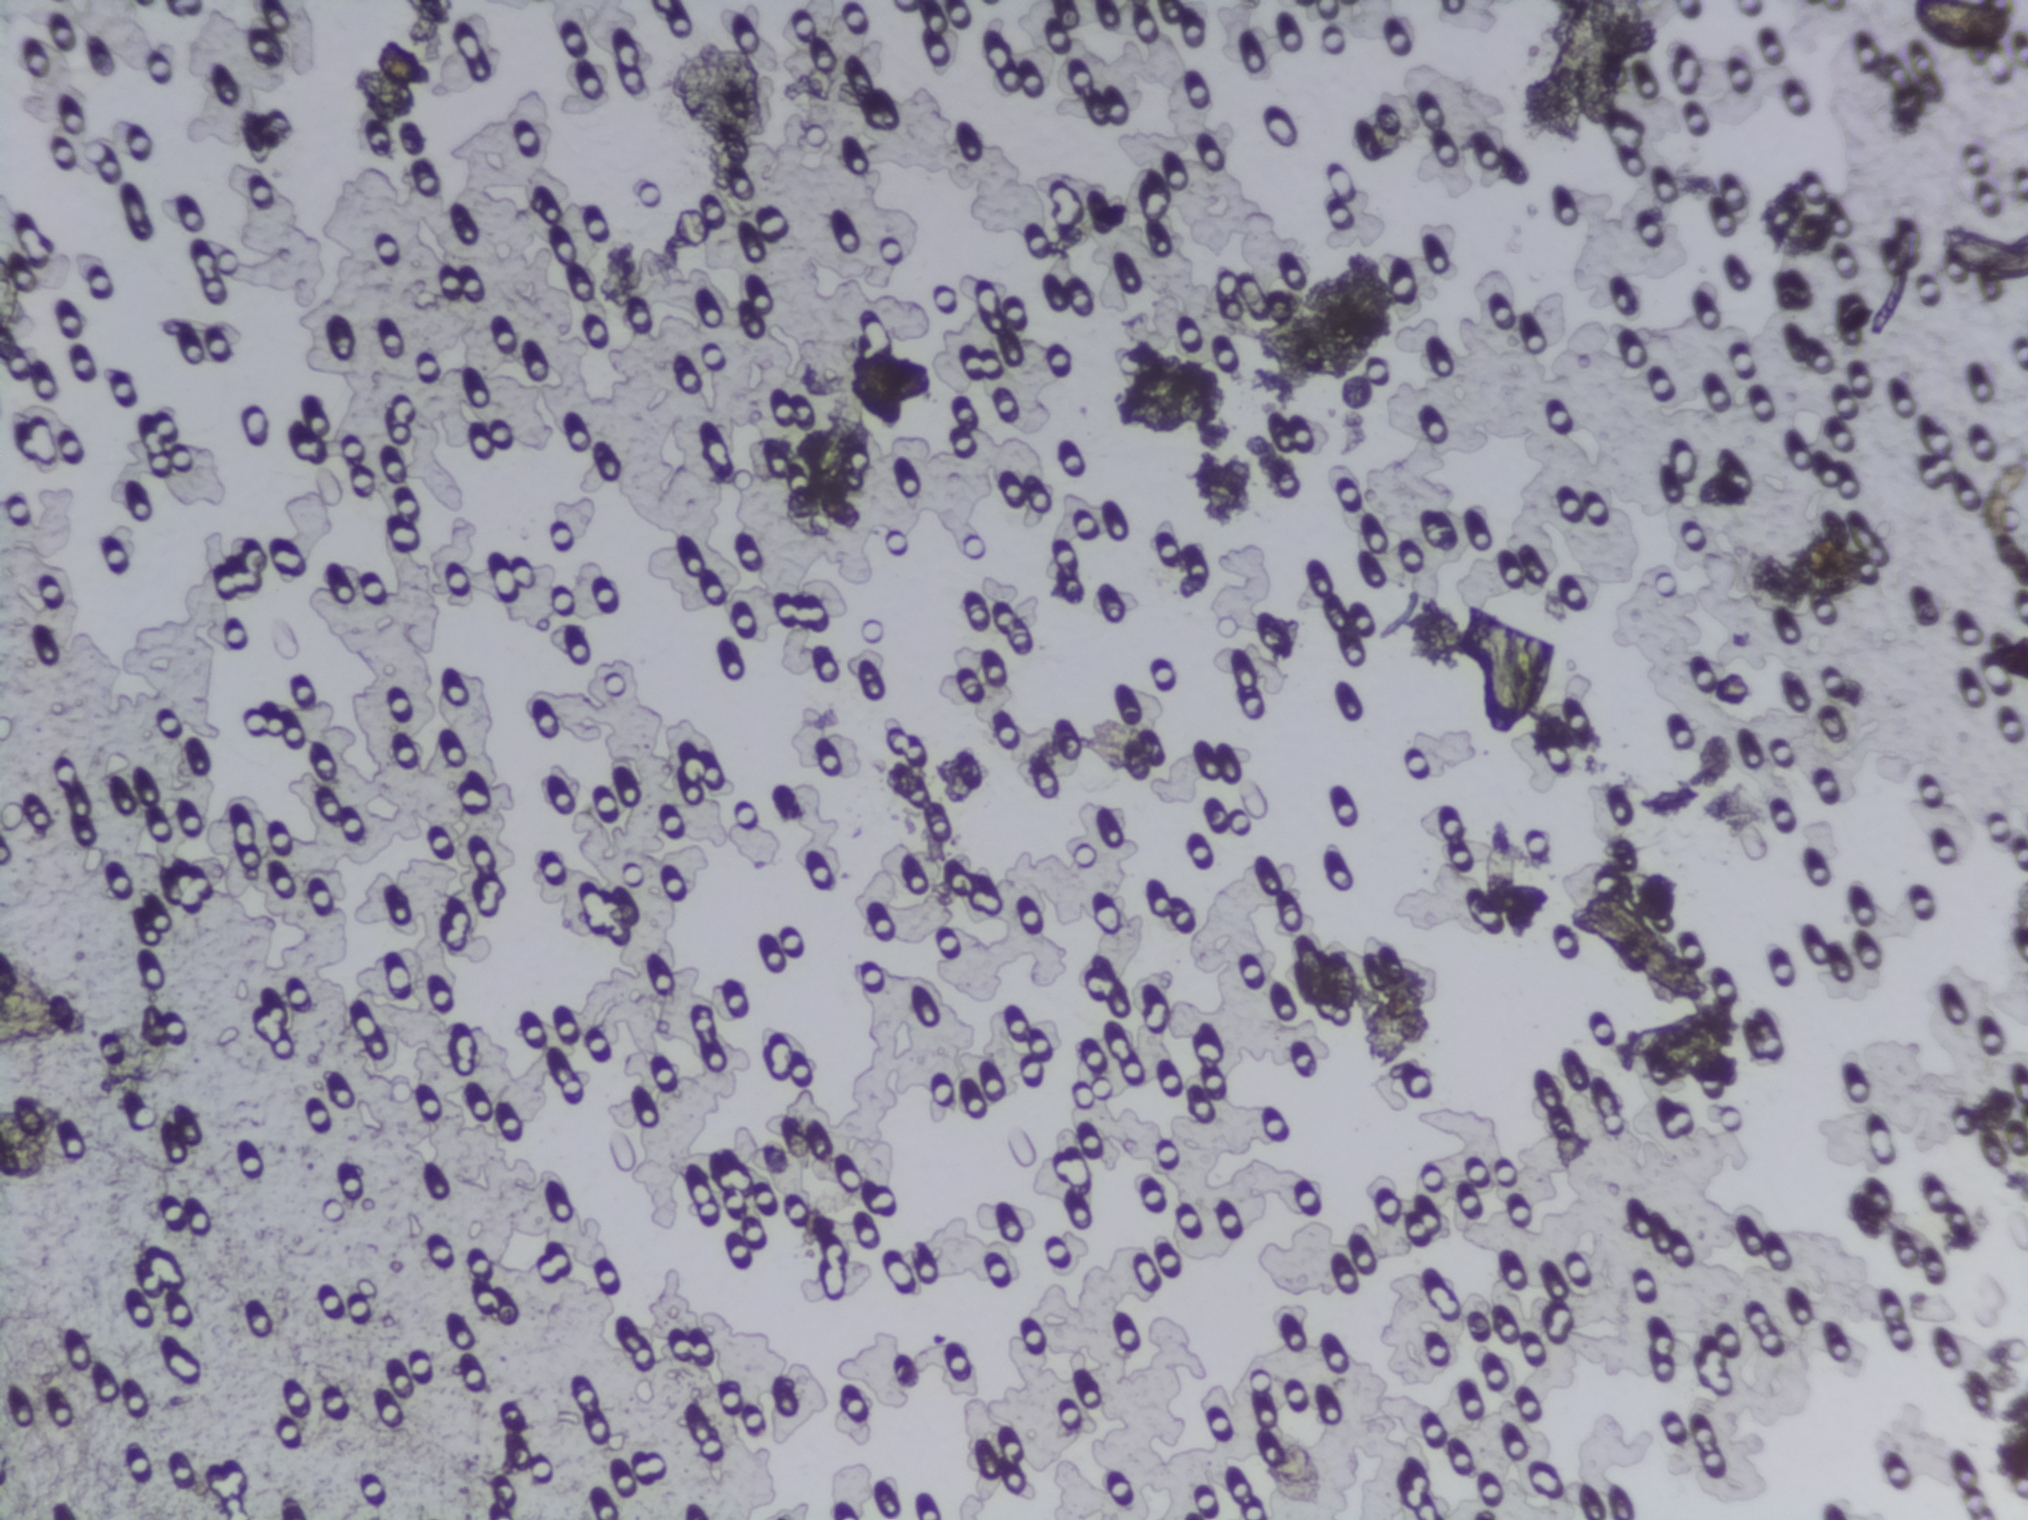
Urine filtration membrane under a 4× objective, photographed by an automated digital microscope.
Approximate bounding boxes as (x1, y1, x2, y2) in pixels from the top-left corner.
No area of this image was outlined as a Schistosoma egg.